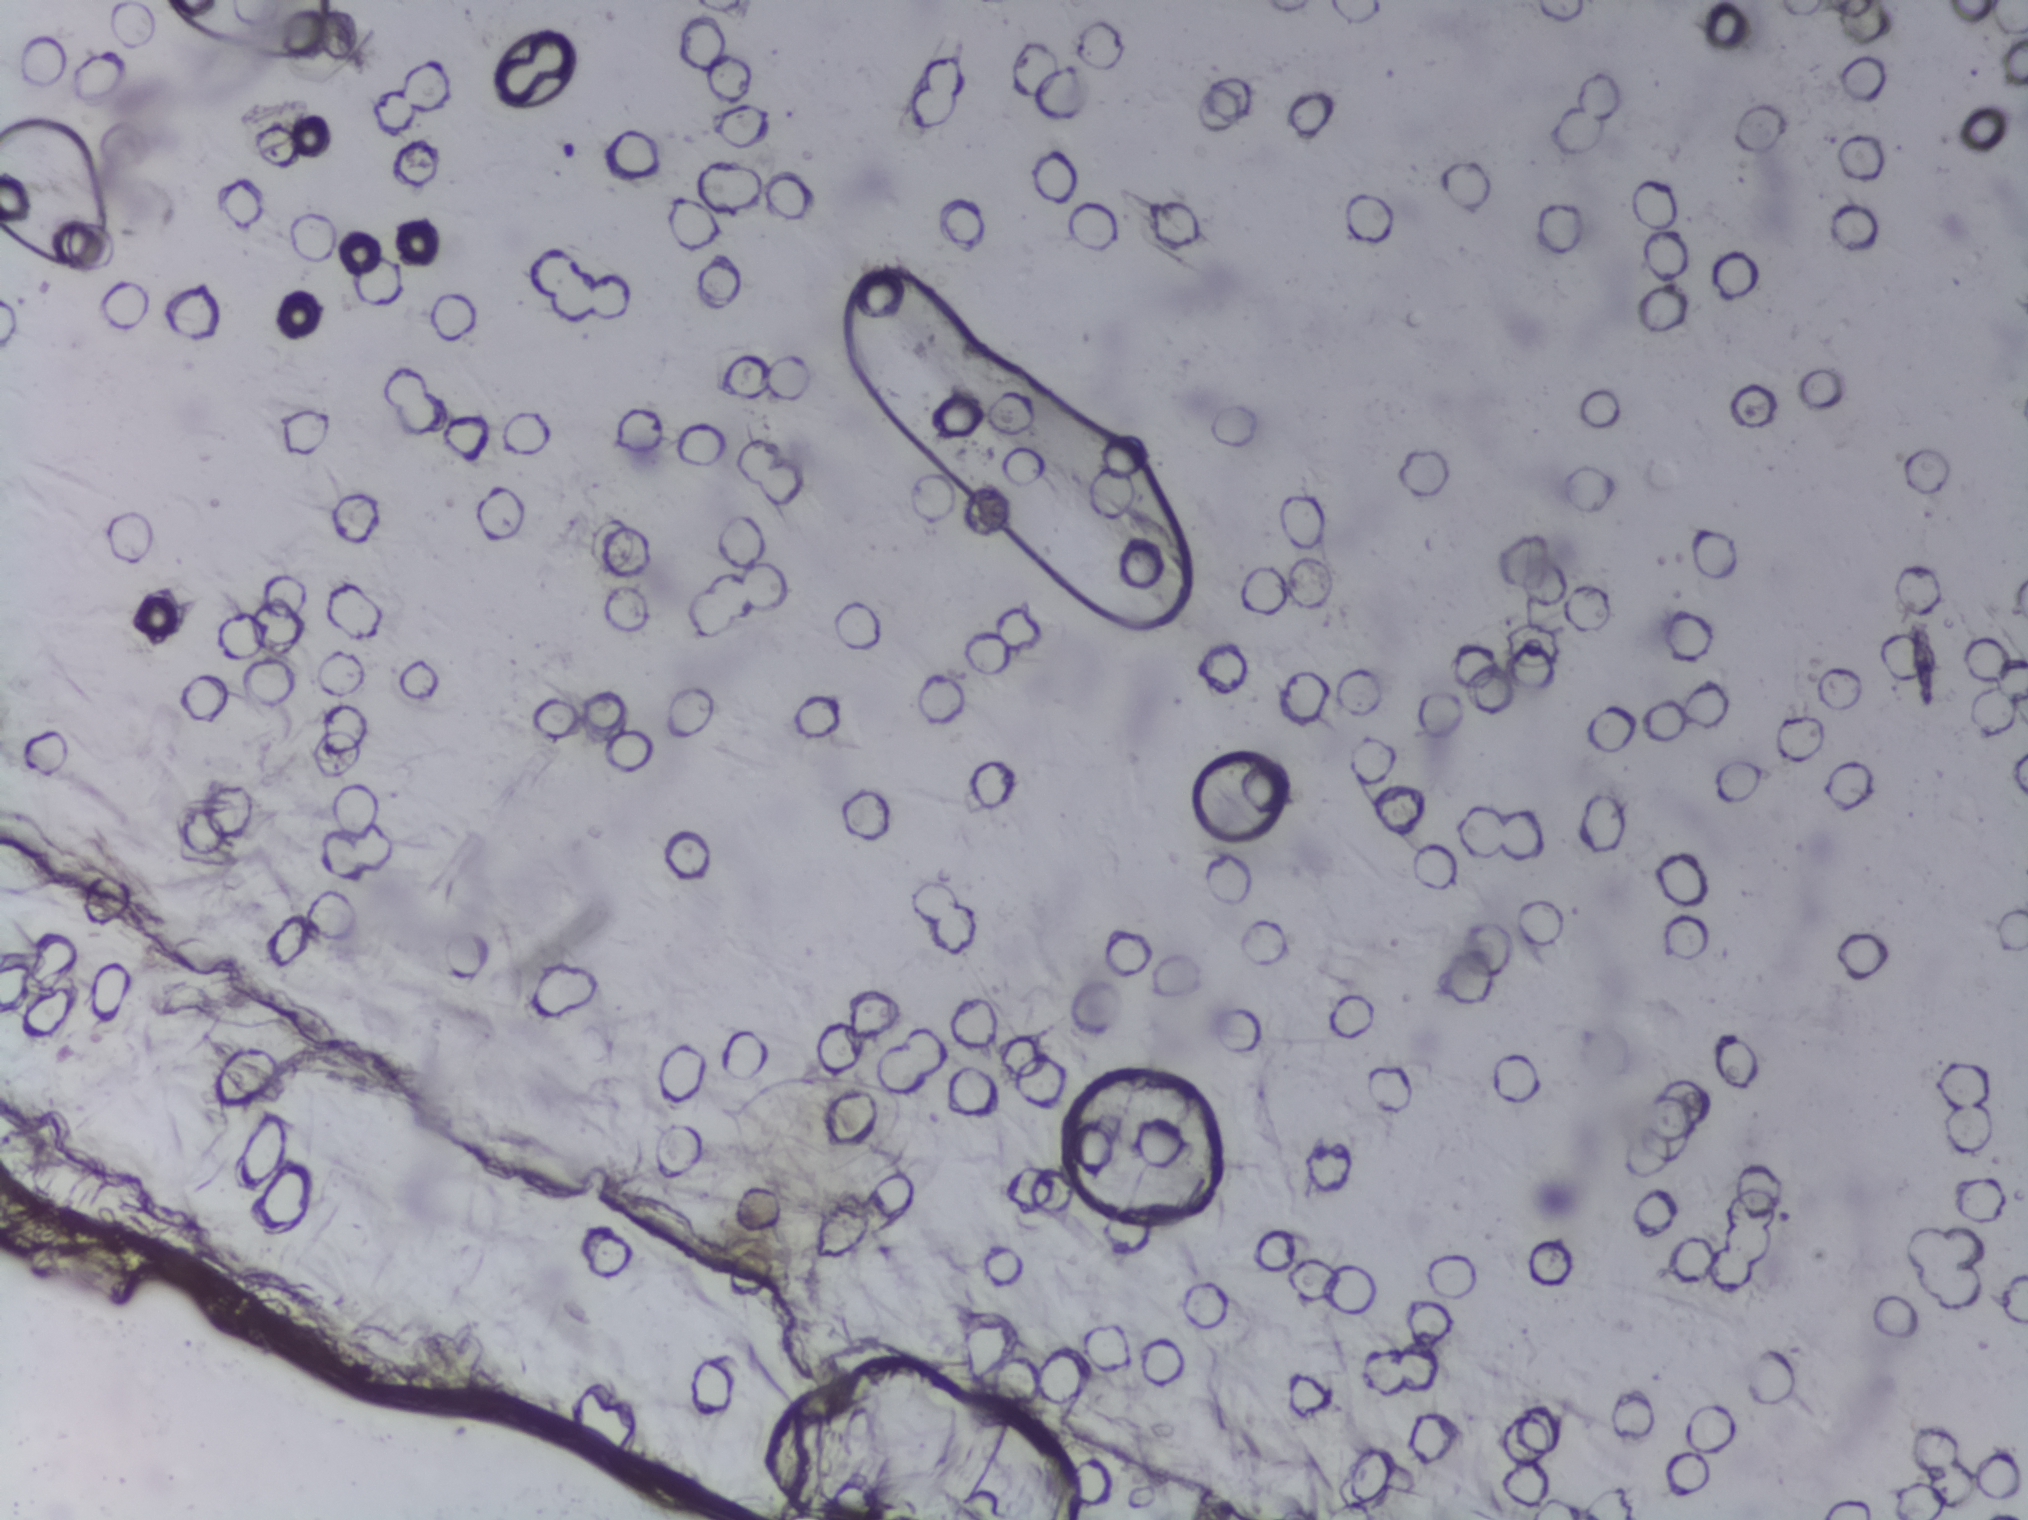
Photograph from an automated digital microscope: urine filter membrane, 4× objective.
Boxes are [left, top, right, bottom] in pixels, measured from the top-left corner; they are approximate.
No area of this image was outlined as a Schistosoma egg.